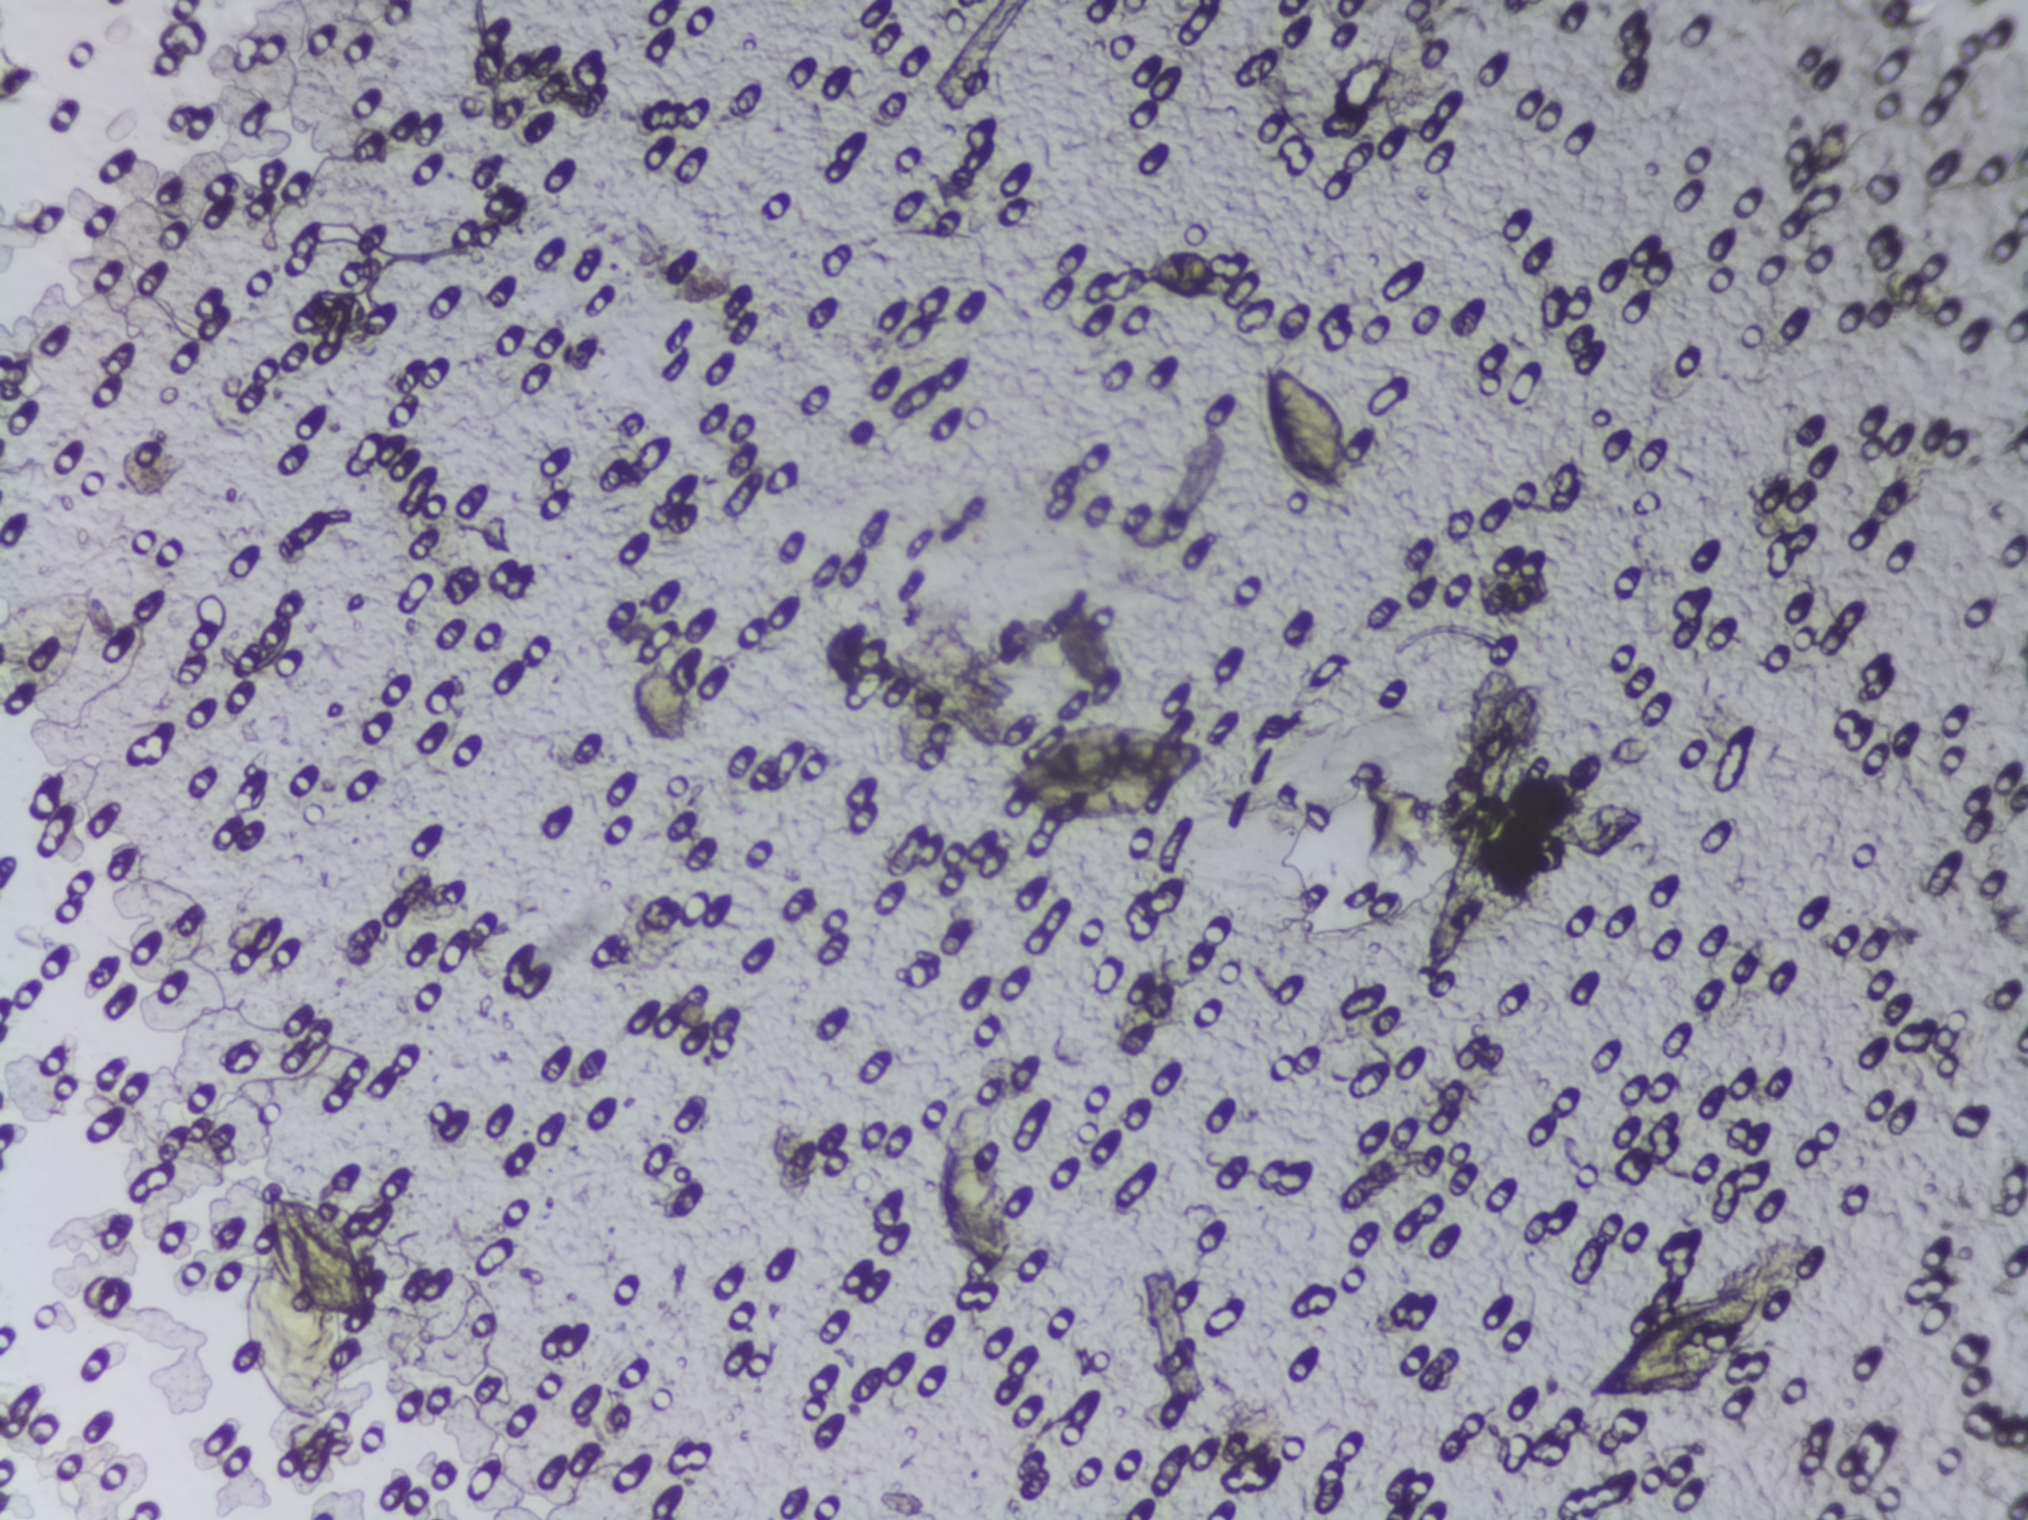
Photomicrograph of a urine filtration membrane, 4× objective.
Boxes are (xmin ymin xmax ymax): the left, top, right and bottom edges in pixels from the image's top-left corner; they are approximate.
The expert annotation outlines Schistosoma eggs at (xmin=0 ymin=574 xmax=104 ymax=710) (reaching the left edge of the frame); (xmin=241 ymin=1183 xmax=385 ymax=1421); (xmin=632 ymin=658 xmax=689 ymax=743); (xmin=933 ymin=1122 xmax=1013 ymax=1285); (xmin=1055 ymin=601 xmax=1121 ymax=692); (xmin=992 ymin=715 xmax=1210 ymax=825); (xmin=1252 ymin=358 xmax=1363 ymax=528); (xmin=1585 ymin=1275 xmax=1782 ymax=1401) (left to right). Eggs that touch can end up inside the same outlined area.